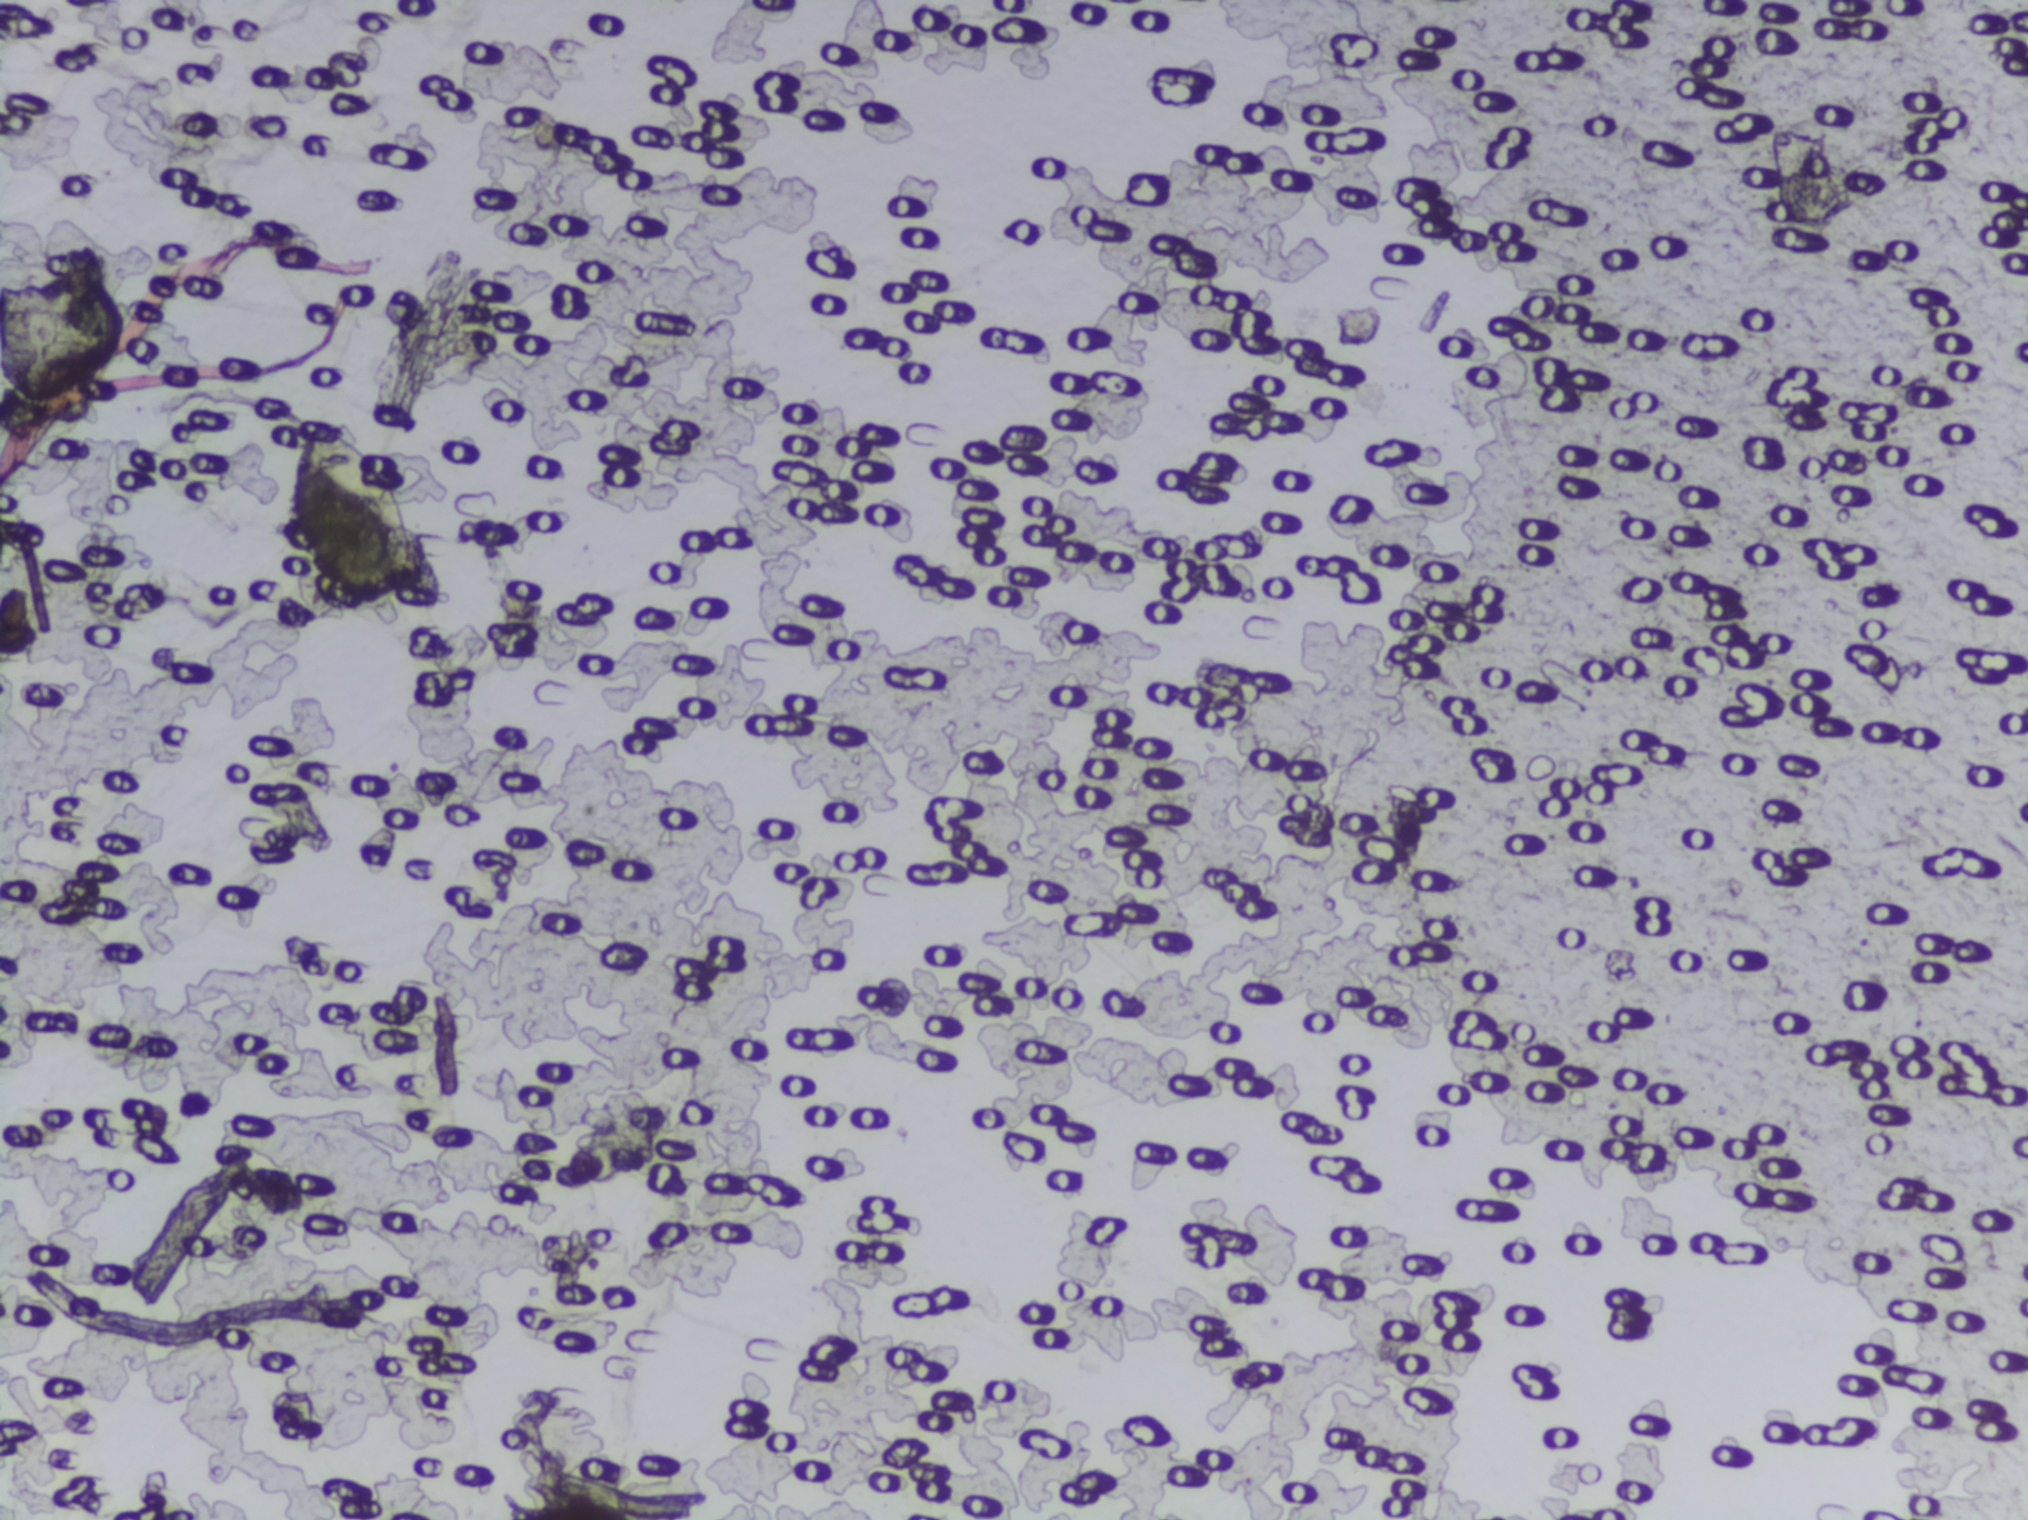
Urine filtration membrane under a 4× objective, photographed by an automated digital microscope.
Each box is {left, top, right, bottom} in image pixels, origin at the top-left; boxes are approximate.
Findings: one area outlined as Schistosoma eggs. Location: {278, 413, 440, 631}. Eggs that touch can end up inside the same outlined area.